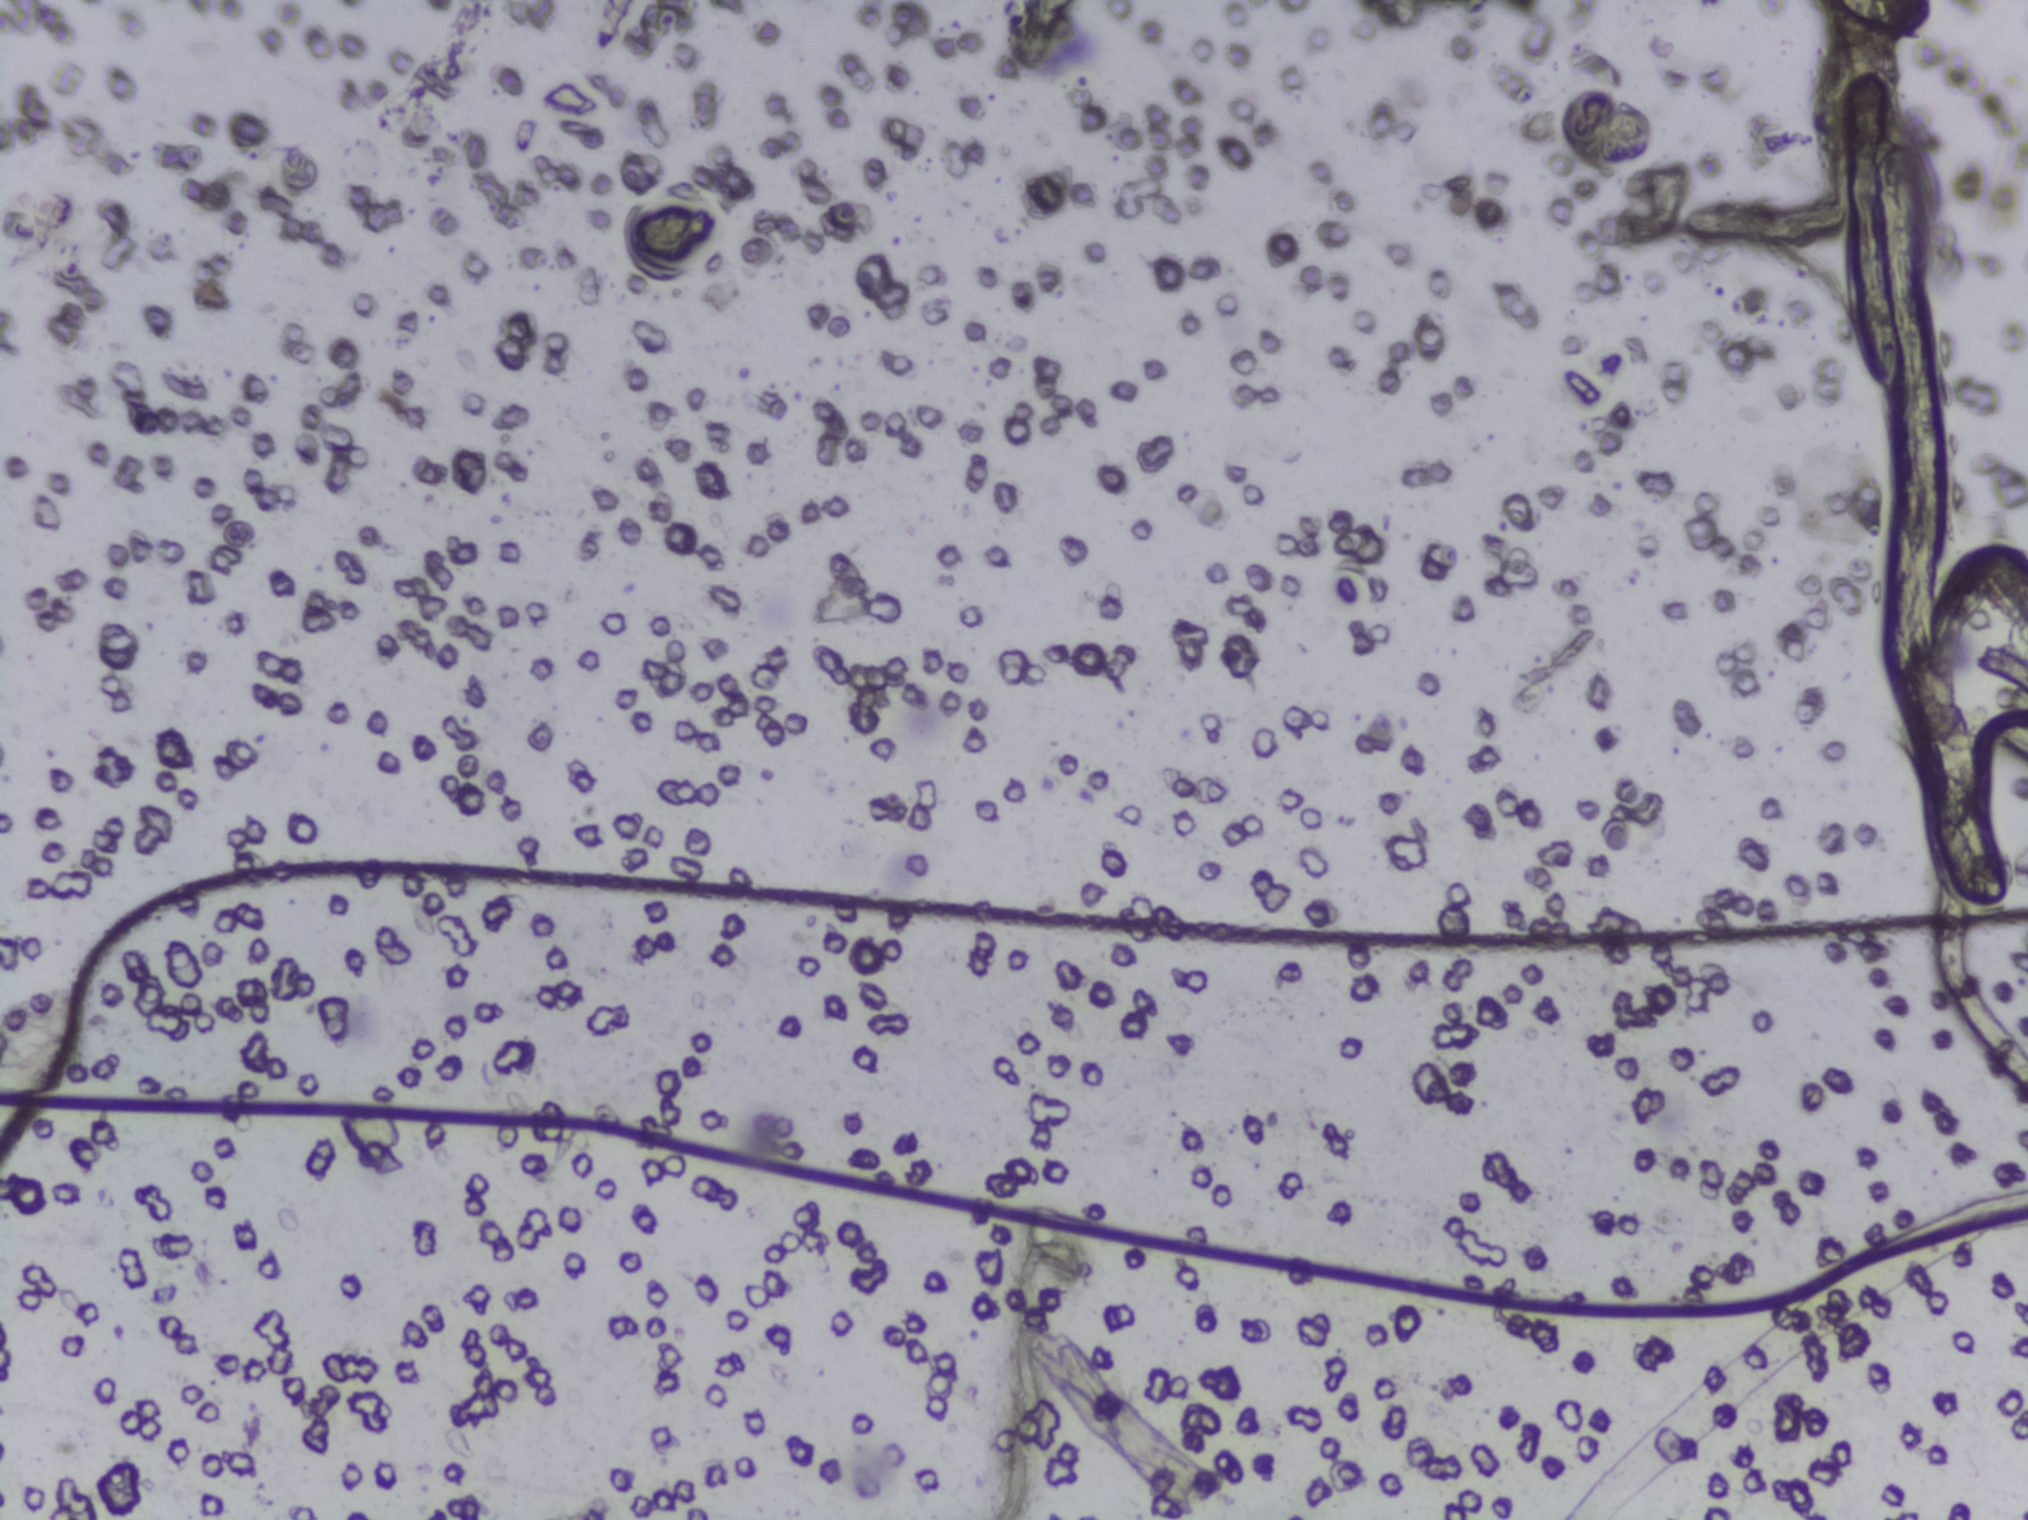
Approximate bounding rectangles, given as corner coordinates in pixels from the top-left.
Schistosoma eggs: none outlined.
Photograph from an automated digital microscope: urine filter membrane, 4× objective.